Photomicrograph of a urine filtration membrane, 4× objective.
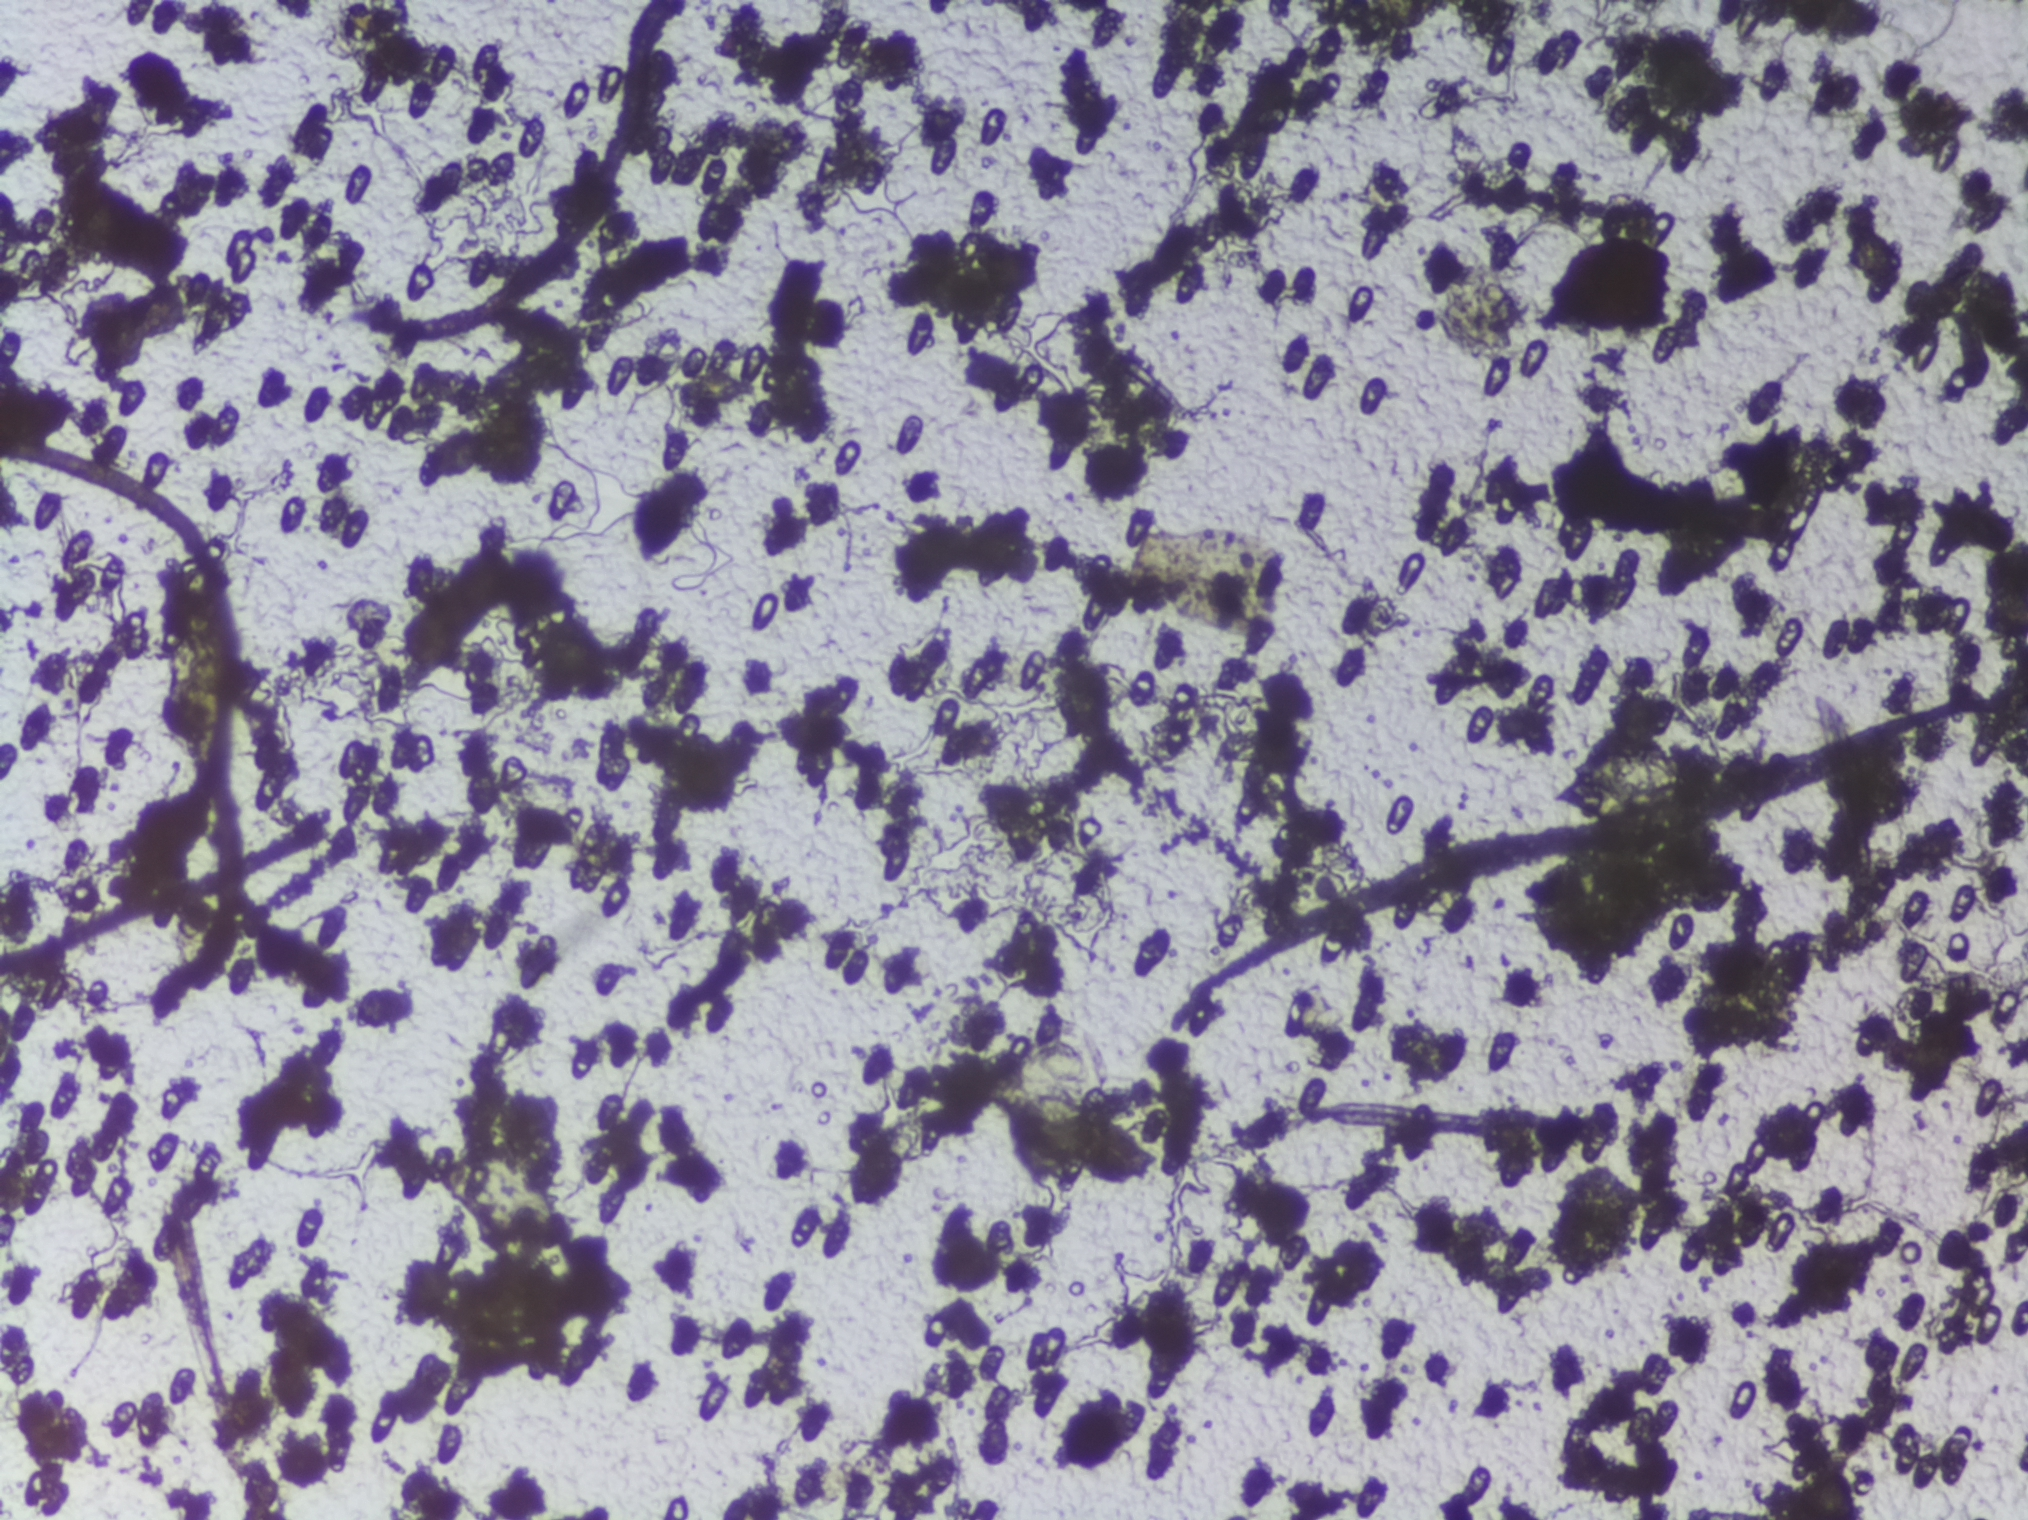
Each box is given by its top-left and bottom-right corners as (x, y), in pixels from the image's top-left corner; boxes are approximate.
The expert annotation outlines Schistosoma eggs at top-left (1550, 758), bottom-right (1689, 815). About 0.2% of the image's pixels are marked (the marked pixels themselves, not the box around them). Eggs that touch can end up inside the same outlined area.